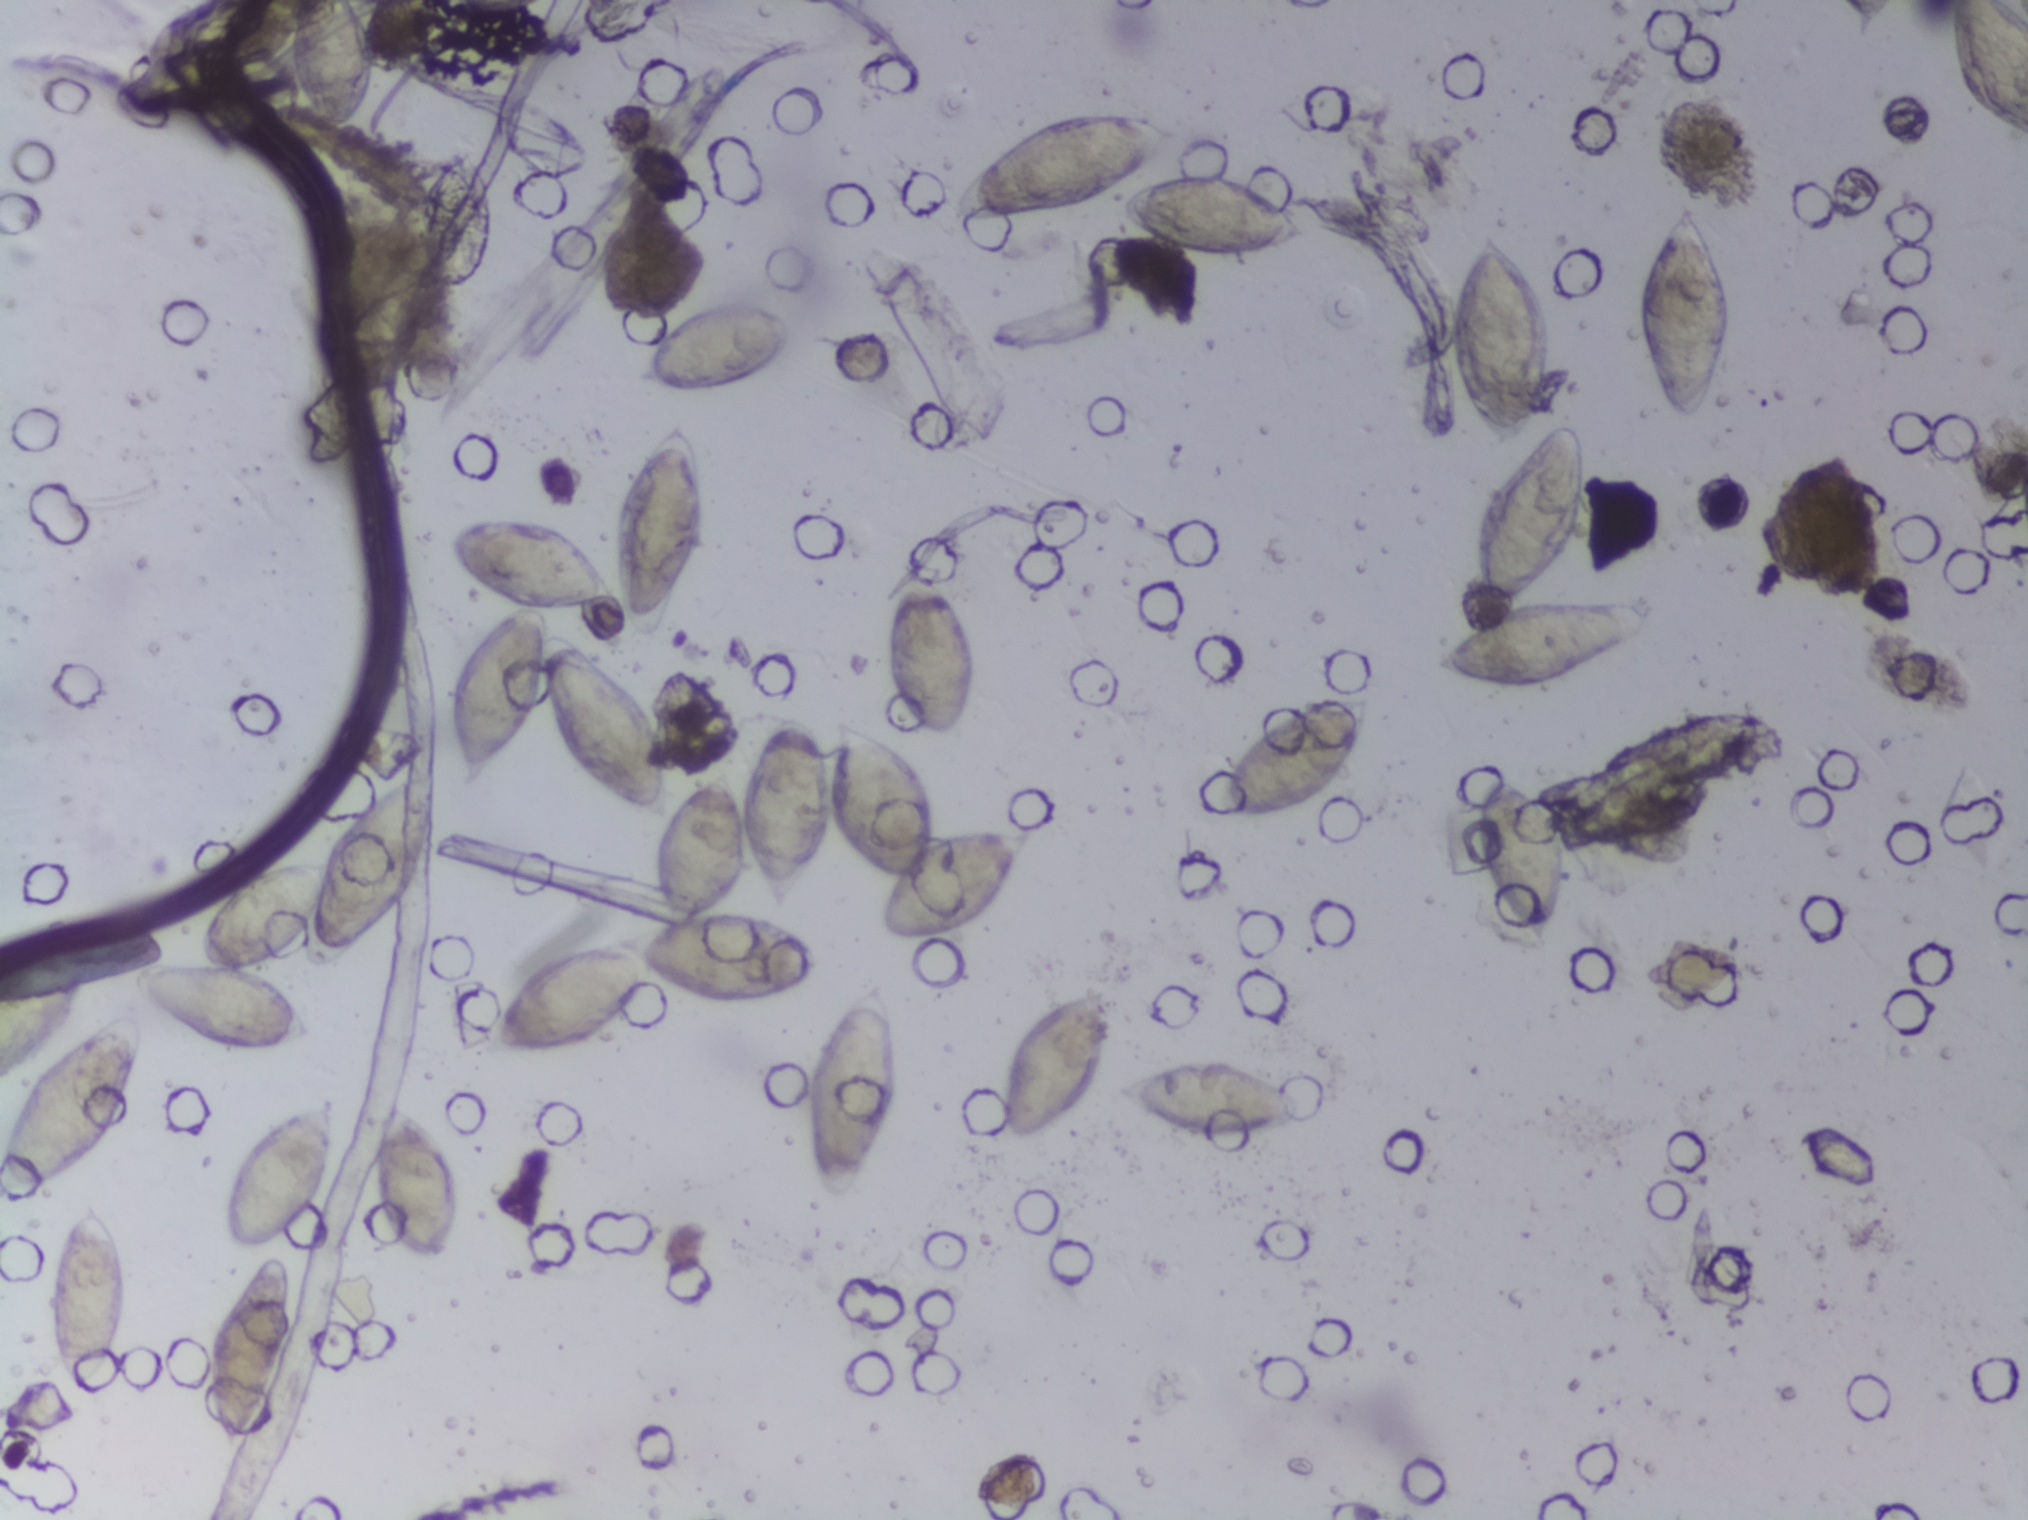
Urine filter membrane photographed through a 4× microscope objective.
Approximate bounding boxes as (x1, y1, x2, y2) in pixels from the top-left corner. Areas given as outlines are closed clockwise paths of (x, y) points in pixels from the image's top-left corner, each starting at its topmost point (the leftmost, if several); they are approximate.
The expert annotation outlines Schistosoma eggs in 22 areas, left to right: box (0, 921, 145, 1205) (reaching the left edge of the frame); box (51, 1199, 127, 1392); outline (424, 770), (440, 773), (437, 817), (423, 867), (402, 905), (335, 964), (316, 968), (305, 940), (257, 968), (315, 1017), (314, 1040), (270, 1053), (213, 1052), (179, 1038), (132, 999), (125, 973), (133, 965), (200, 955), (199, 925), (219, 888), (261, 864), (327, 856), (341, 829), (336, 824), (382, 785); box (135, 0, 373, 137) (reaching the top edge of the frame); box (205, 1251, 292, 1455); box (226, 1089, 340, 1253); box (366, 1101, 460, 1265); box (415, 148, 493, 293); outline (674, 416), (700, 440), (705, 514), (702, 537), (662, 632), (634, 640), (619, 629), (615, 615), (547, 616), (548, 625), (580, 635), (634, 680), (660, 728), (670, 800), (719, 763), (733, 763), (743, 791), (754, 747), (769, 720), (785, 712), (810, 718), (831, 758), (844, 717), (870, 727), (915, 761), (935, 832), (1011, 824), (1028, 829), (1028, 853), (1004, 899), (968, 930), (919, 947), (893, 947), (877, 942), (871, 929), (871, 914), (889, 883), (849, 851), (837, 821), (785, 912), (766, 904), (750, 873), (730, 907), (777, 918), (817, 948), (822, 967), (798, 991), (762, 1007), (717, 1007), (678, 997), (647, 979), (617, 1024), (595, 1040), (560, 1052), (486, 1057), (478, 1035), (521, 969), (586, 943), (633, 943), (663, 915), (642, 858), (648, 819), (614, 808), (579, 782), (551, 733), (543, 686), (514, 748), (464, 792), (444, 729), (454, 664), (488, 626), (513, 610), (466, 574), (449, 533), (471, 516), (532, 510), (580, 536), (613, 577), (619, 486), (634, 458) (a cluster of eggs); box (636, 295, 796, 392); box (803, 973, 904, 1206); box (885, 559, 974, 741); box (947, 114, 1179, 225); box (998, 988, 1108, 1139); box (1113, 1053, 1302, 1139); box (1115, 167, 1314, 258); box (1217, 689, 1371, 823); box (1437, 412, 1652, 694); box (1449, 232, 1556, 447); box (1474, 773, 1570, 951); box (1631, 190, 1734, 425); box (1943, 0, 2027, 141) (reaching the top and right edges of the frame). An outlined area can hold more than one egg.